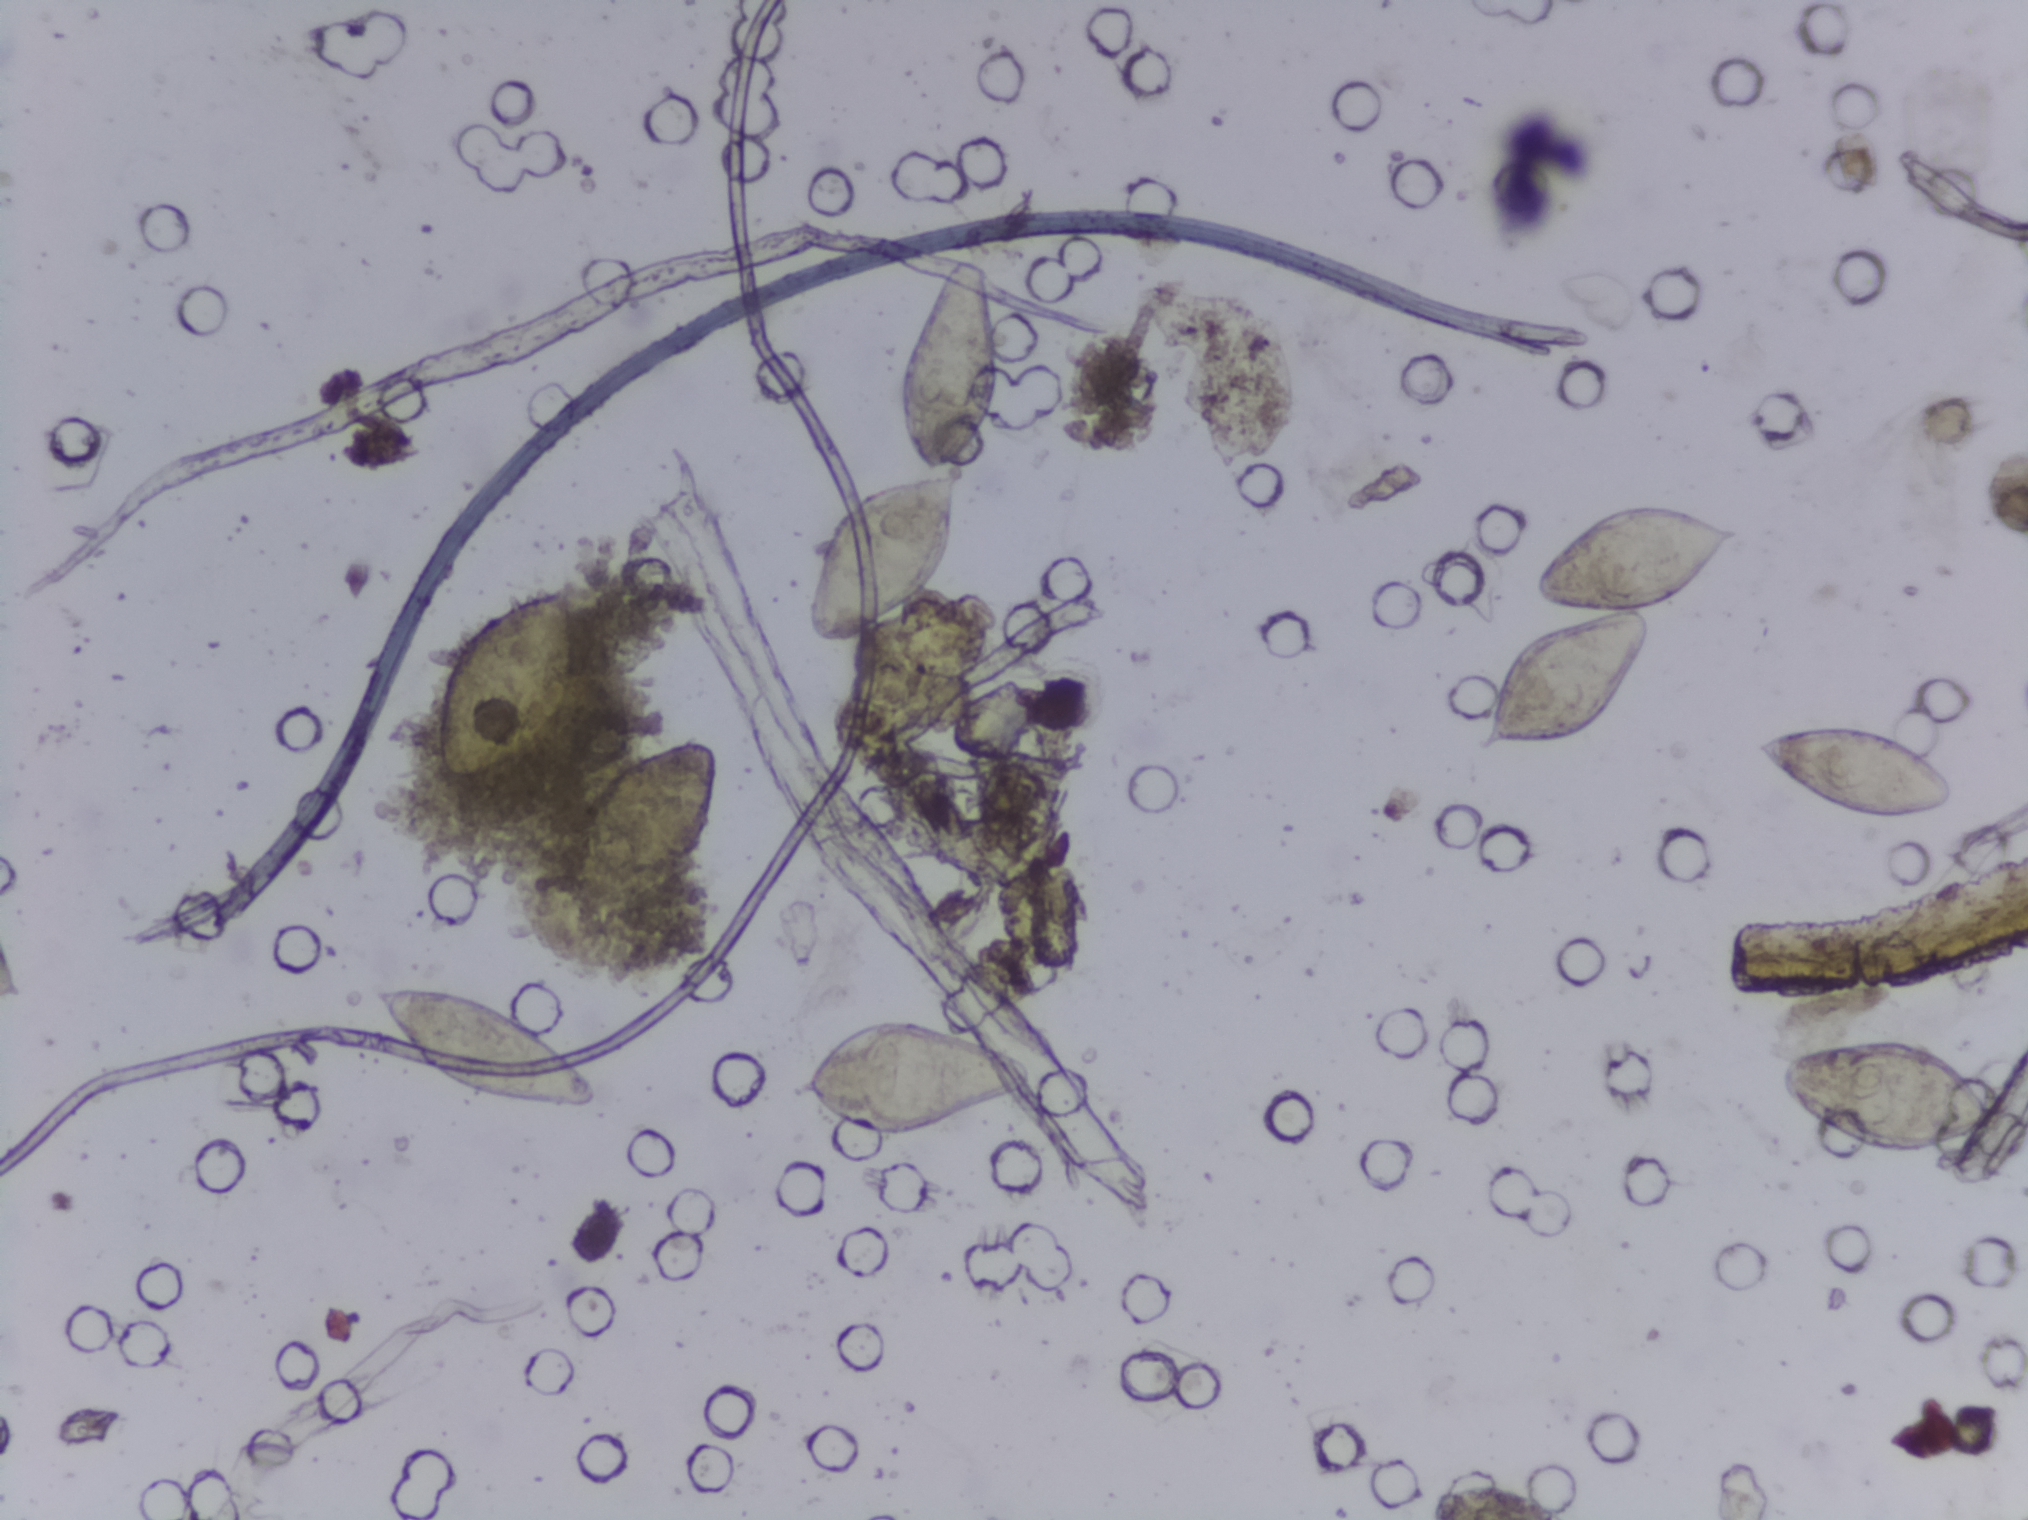
Urine filter membrane photographed through a 4× microscope objective.
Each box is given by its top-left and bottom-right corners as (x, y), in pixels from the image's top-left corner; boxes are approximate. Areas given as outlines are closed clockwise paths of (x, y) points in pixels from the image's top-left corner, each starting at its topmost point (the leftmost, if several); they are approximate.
Outlined Schistosoma egg areas, left to right:
1. box top-left (372, 983), bottom-right (598, 1115)
2. box top-left (427, 581), bottom-right (576, 792)
3. box top-left (576, 735), bottom-right (723, 920)
4. outline (952, 253), (982, 257), (998, 306), (1006, 390), (982, 442), (964, 461), (974, 465), (974, 483), (954, 516), (954, 548), (944, 576), (916, 610), (856, 644), (829, 650), (811, 624), (811, 532), (815, 520), (860, 482), (916, 470), (897, 432), (899, 353), (913, 330), (921, 294)
5. box top-left (792, 1012), bottom-right (1033, 1147)
6. outline (1640, 499), (1735, 524), (1734, 534), (1689, 592), (1648, 613), (1640, 658), (1607, 723), (1550, 749), (1474, 749), (1503, 651), (1577, 614), (1532, 595), (1550, 550), (1603, 506)
7. box top-left (1742, 723), bottom-right (1955, 830)
8. box top-left (1774, 1035), bottom-right (2000, 1163)
About 6.2% of the image's pixels are marked (the marked pixels themselves, not the boxes and the outlines around them). A single outlined area may contain several eggs. Any one outlined egg may, rarely, be S. mansoni rather than S. haematobium.